Photograph from an automated digital microscope: urine filter membrane, 4× objective.
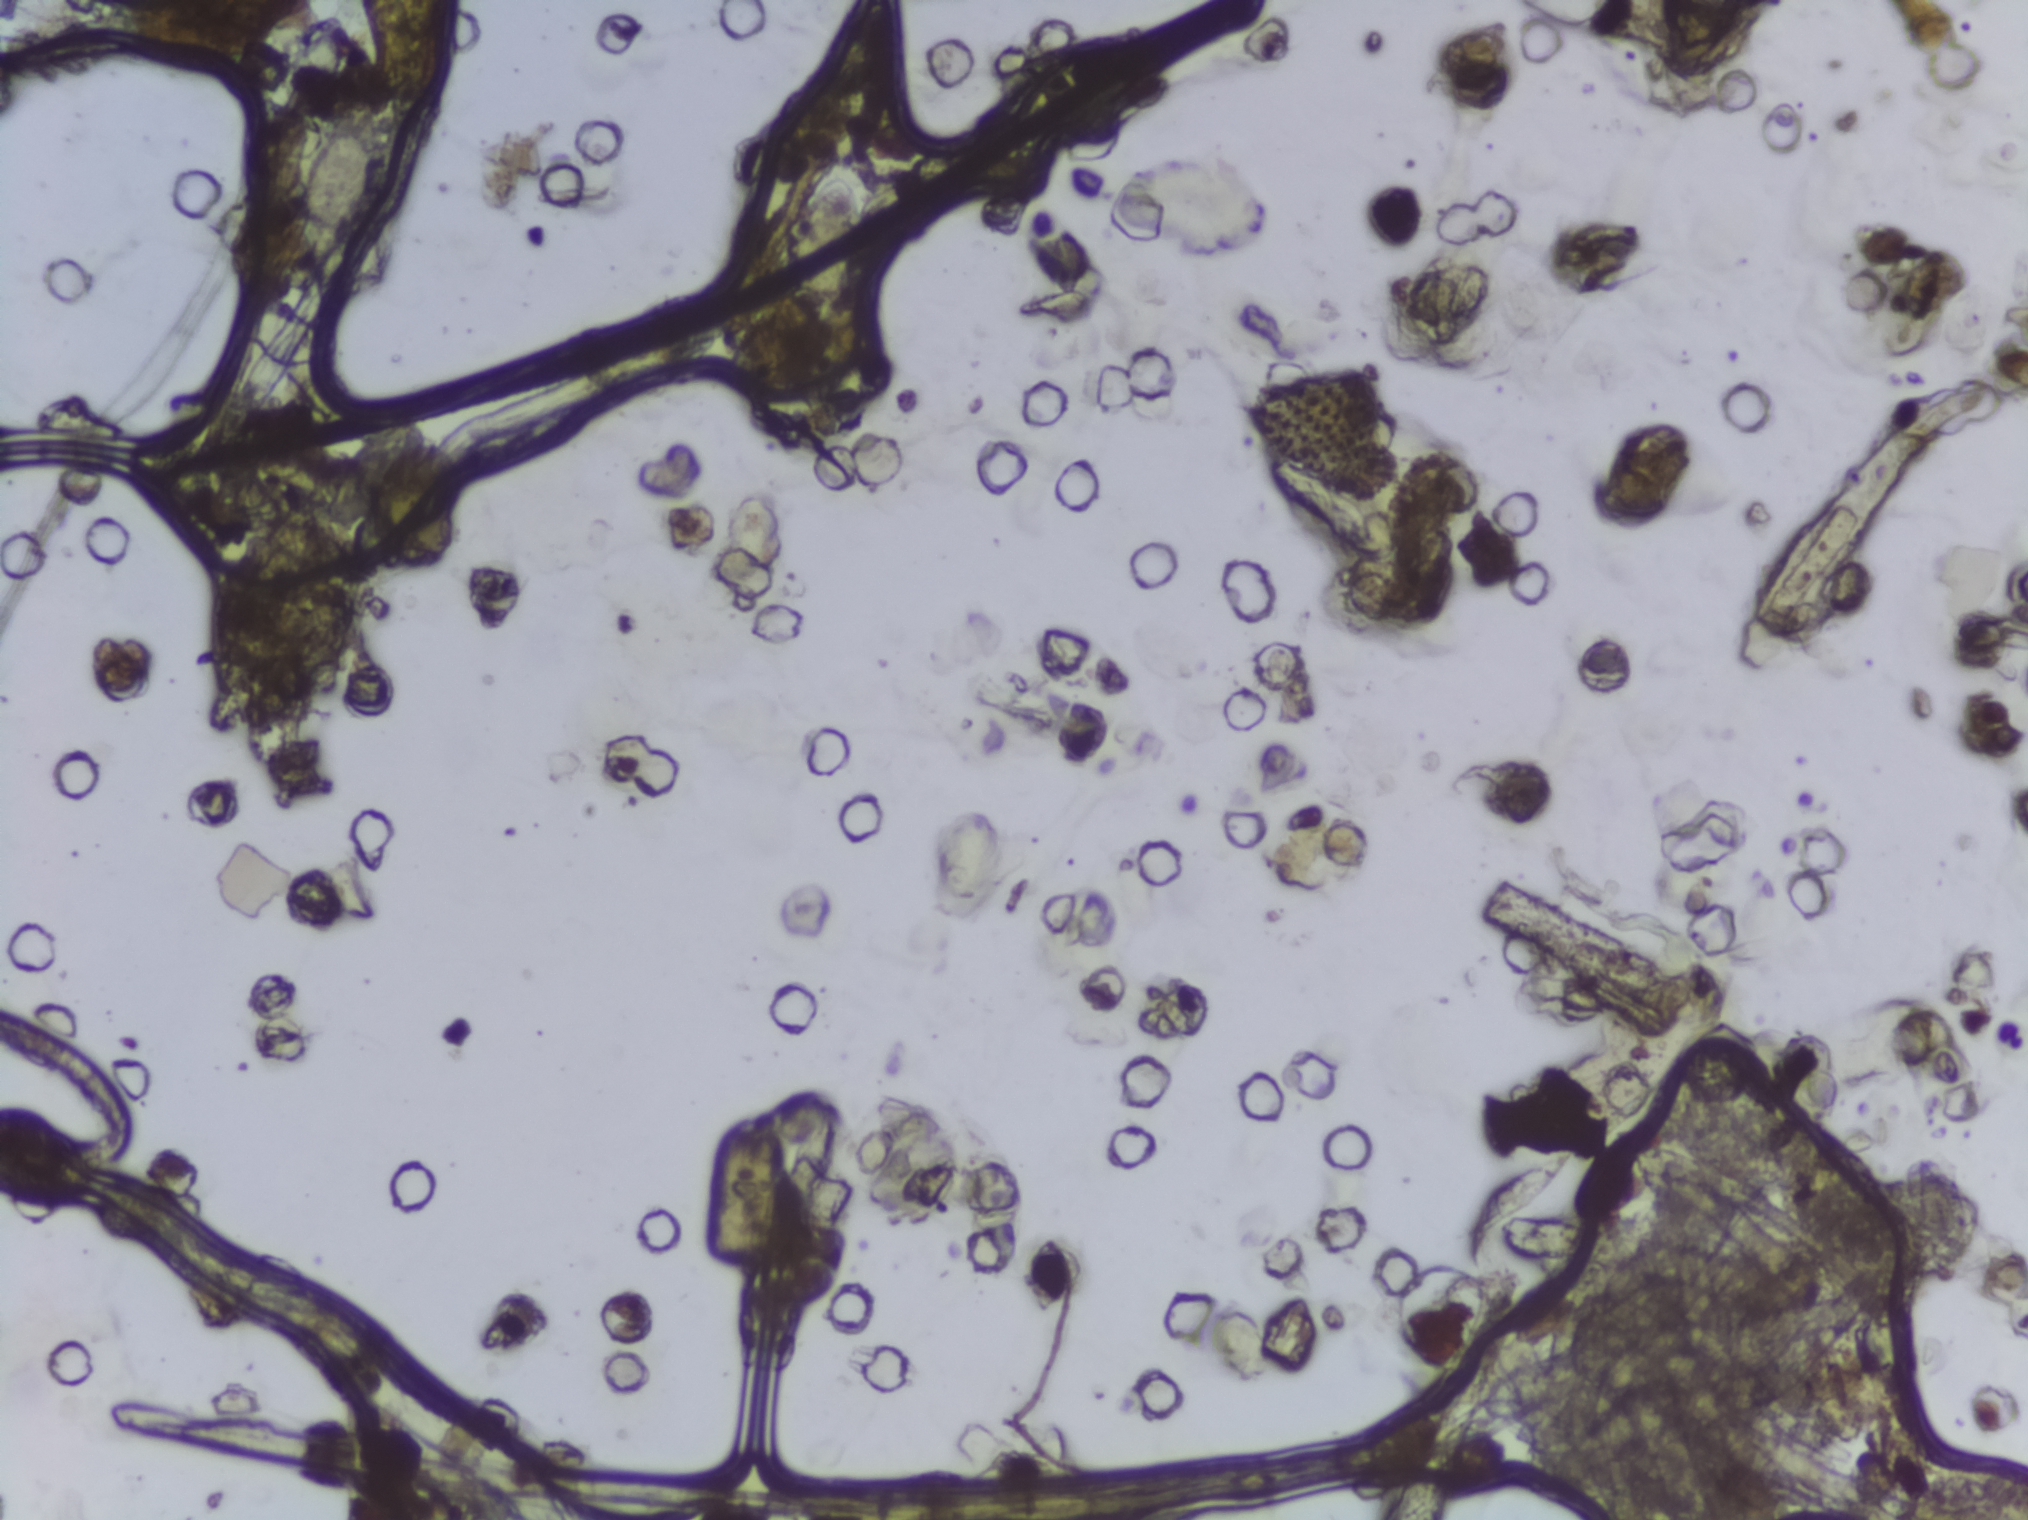
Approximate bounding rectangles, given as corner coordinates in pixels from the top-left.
The expert annotation outlines no Schistosoma egg in this image.